Photograph from an automated digital microscope: urine filter membrane, 4× objective.
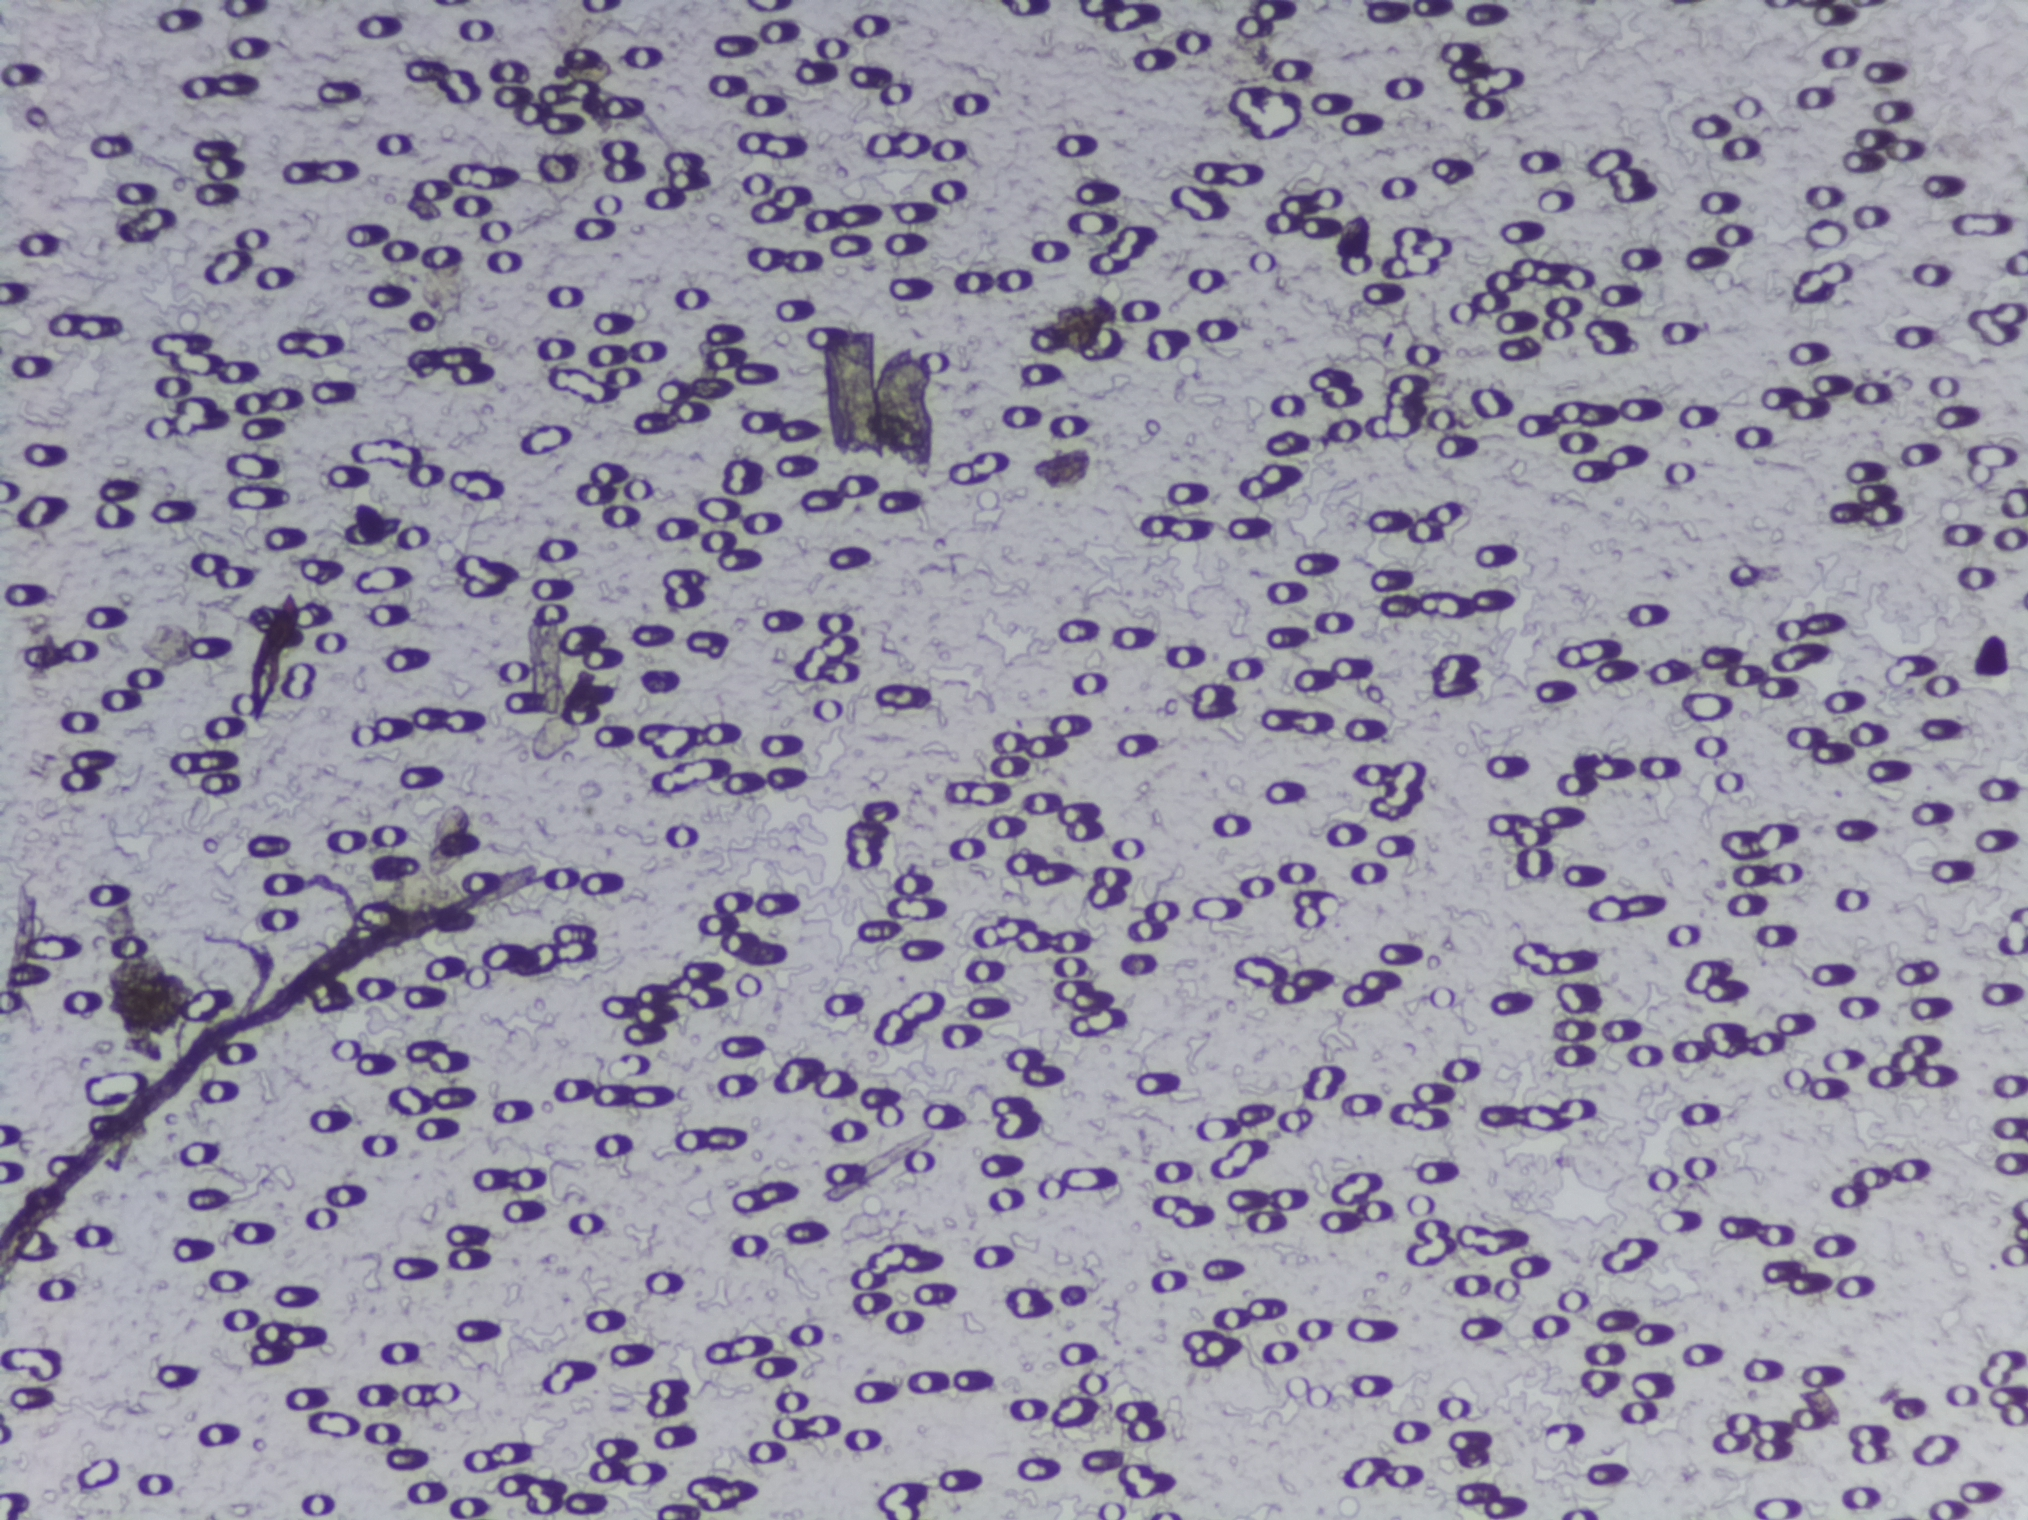
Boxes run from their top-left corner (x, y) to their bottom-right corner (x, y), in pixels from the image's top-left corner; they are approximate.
Schistosoma eggs: none outlined.